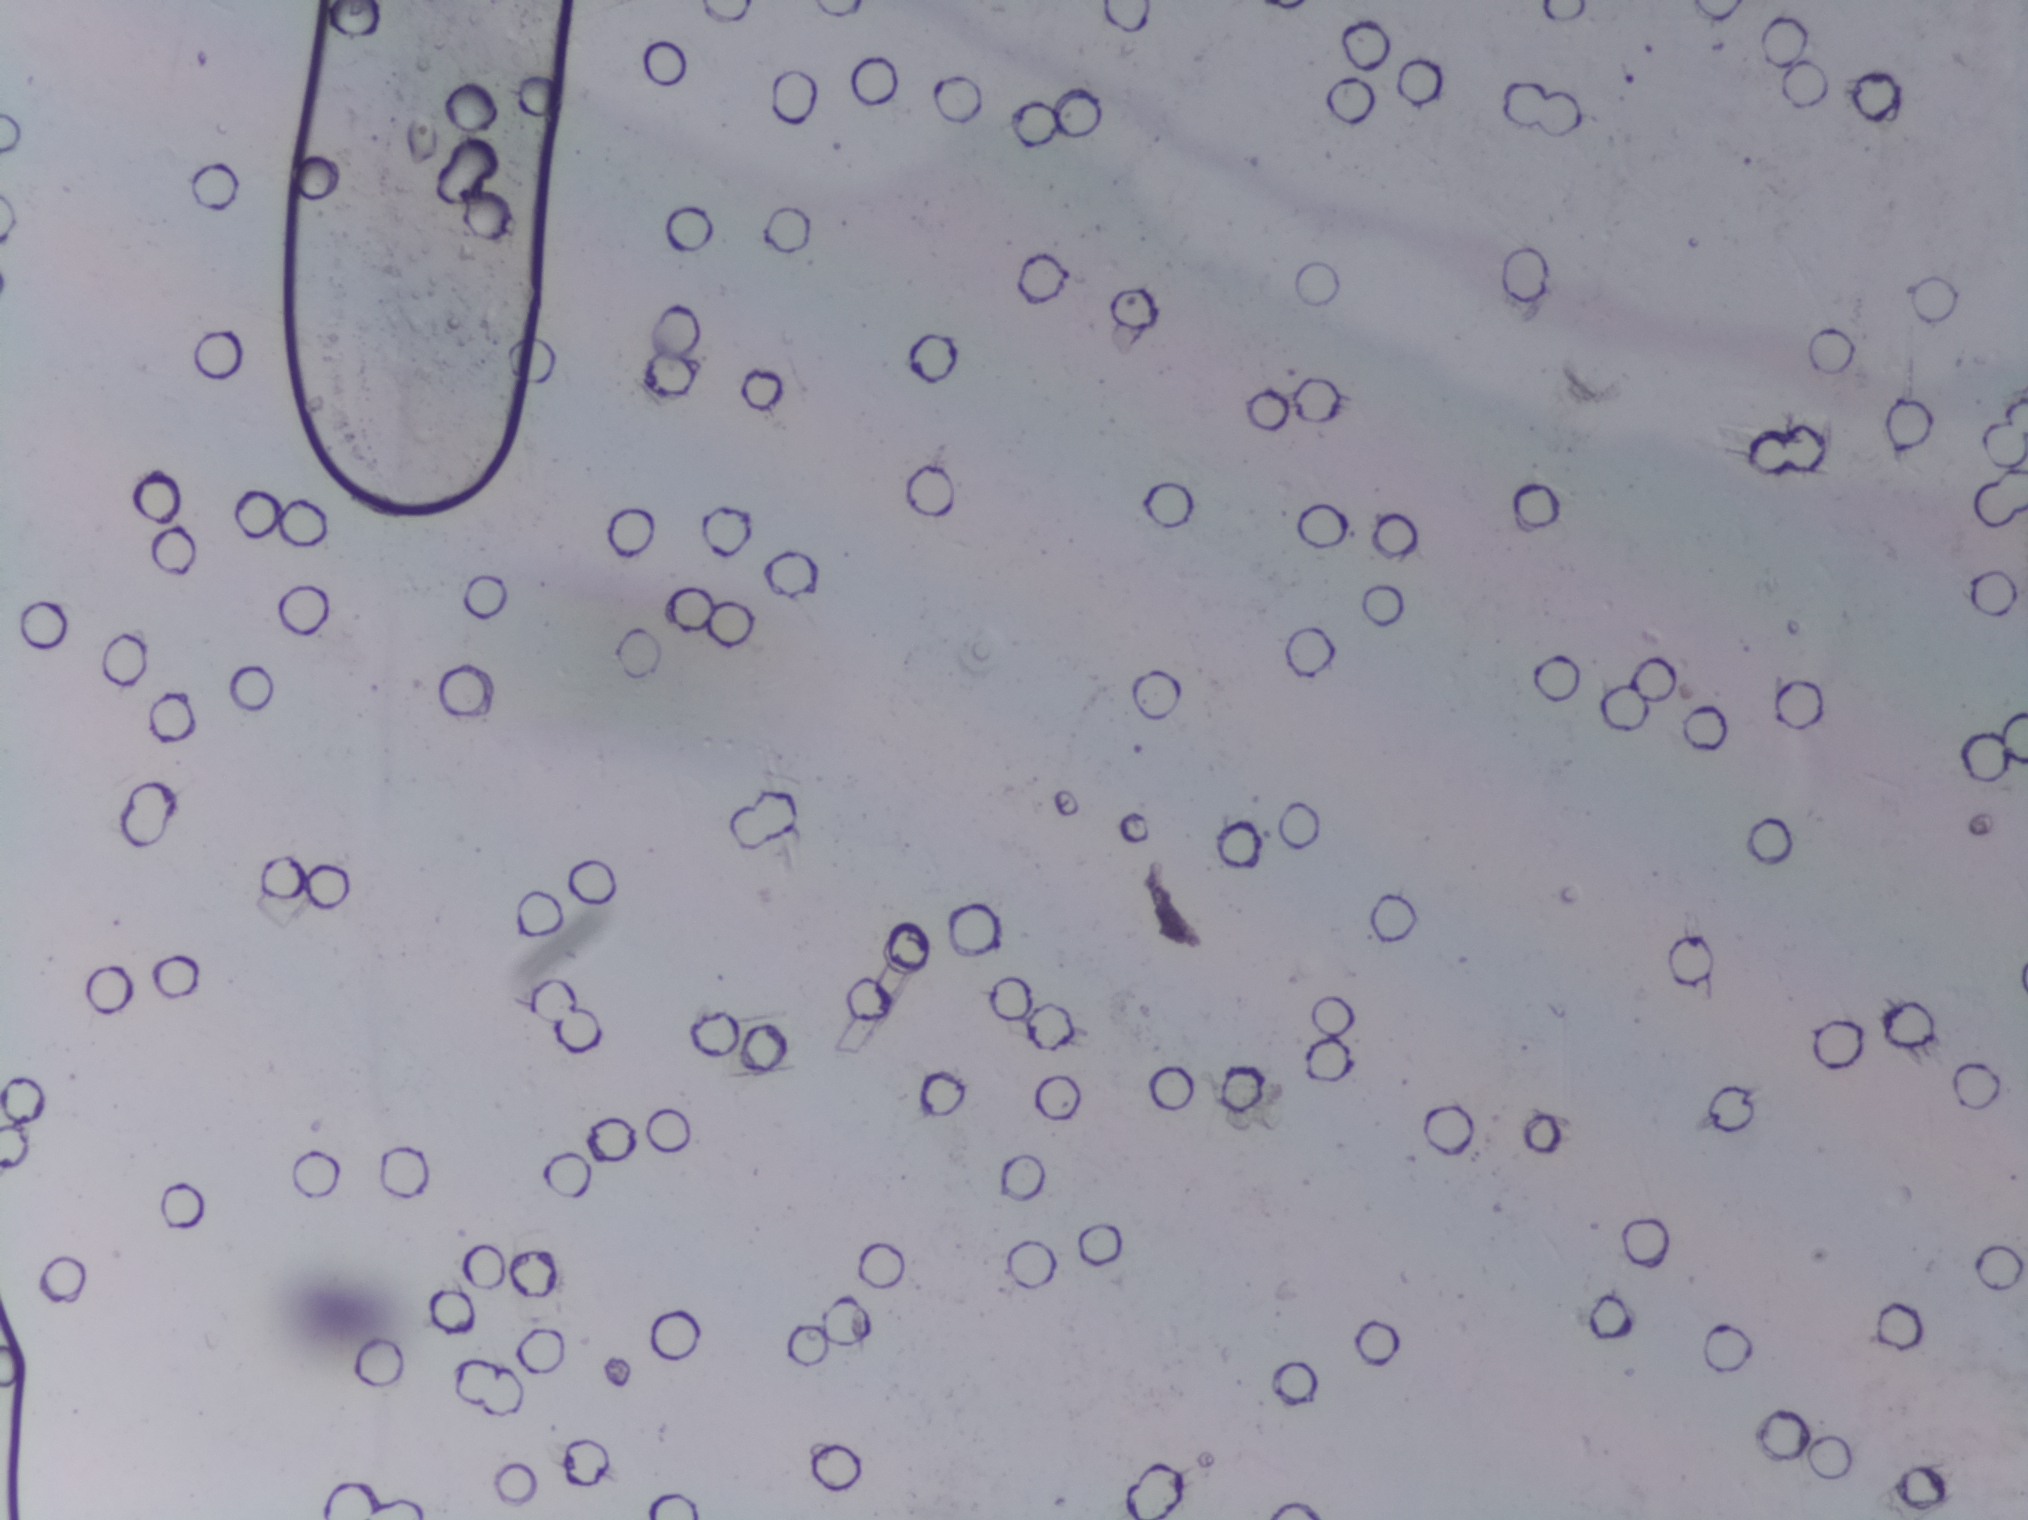
One field of view of a urine filter membrane, 4× objective, 2028 × 1520 pixels. Field of view: about 1.5 mm wide and 1.1 mm high.
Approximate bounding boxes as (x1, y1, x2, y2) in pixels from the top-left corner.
The expert annotation marks no Schistosoma egg in this field of view.